Microscope photograph (4× objective) of a membrane that a urine sample was filtered through.
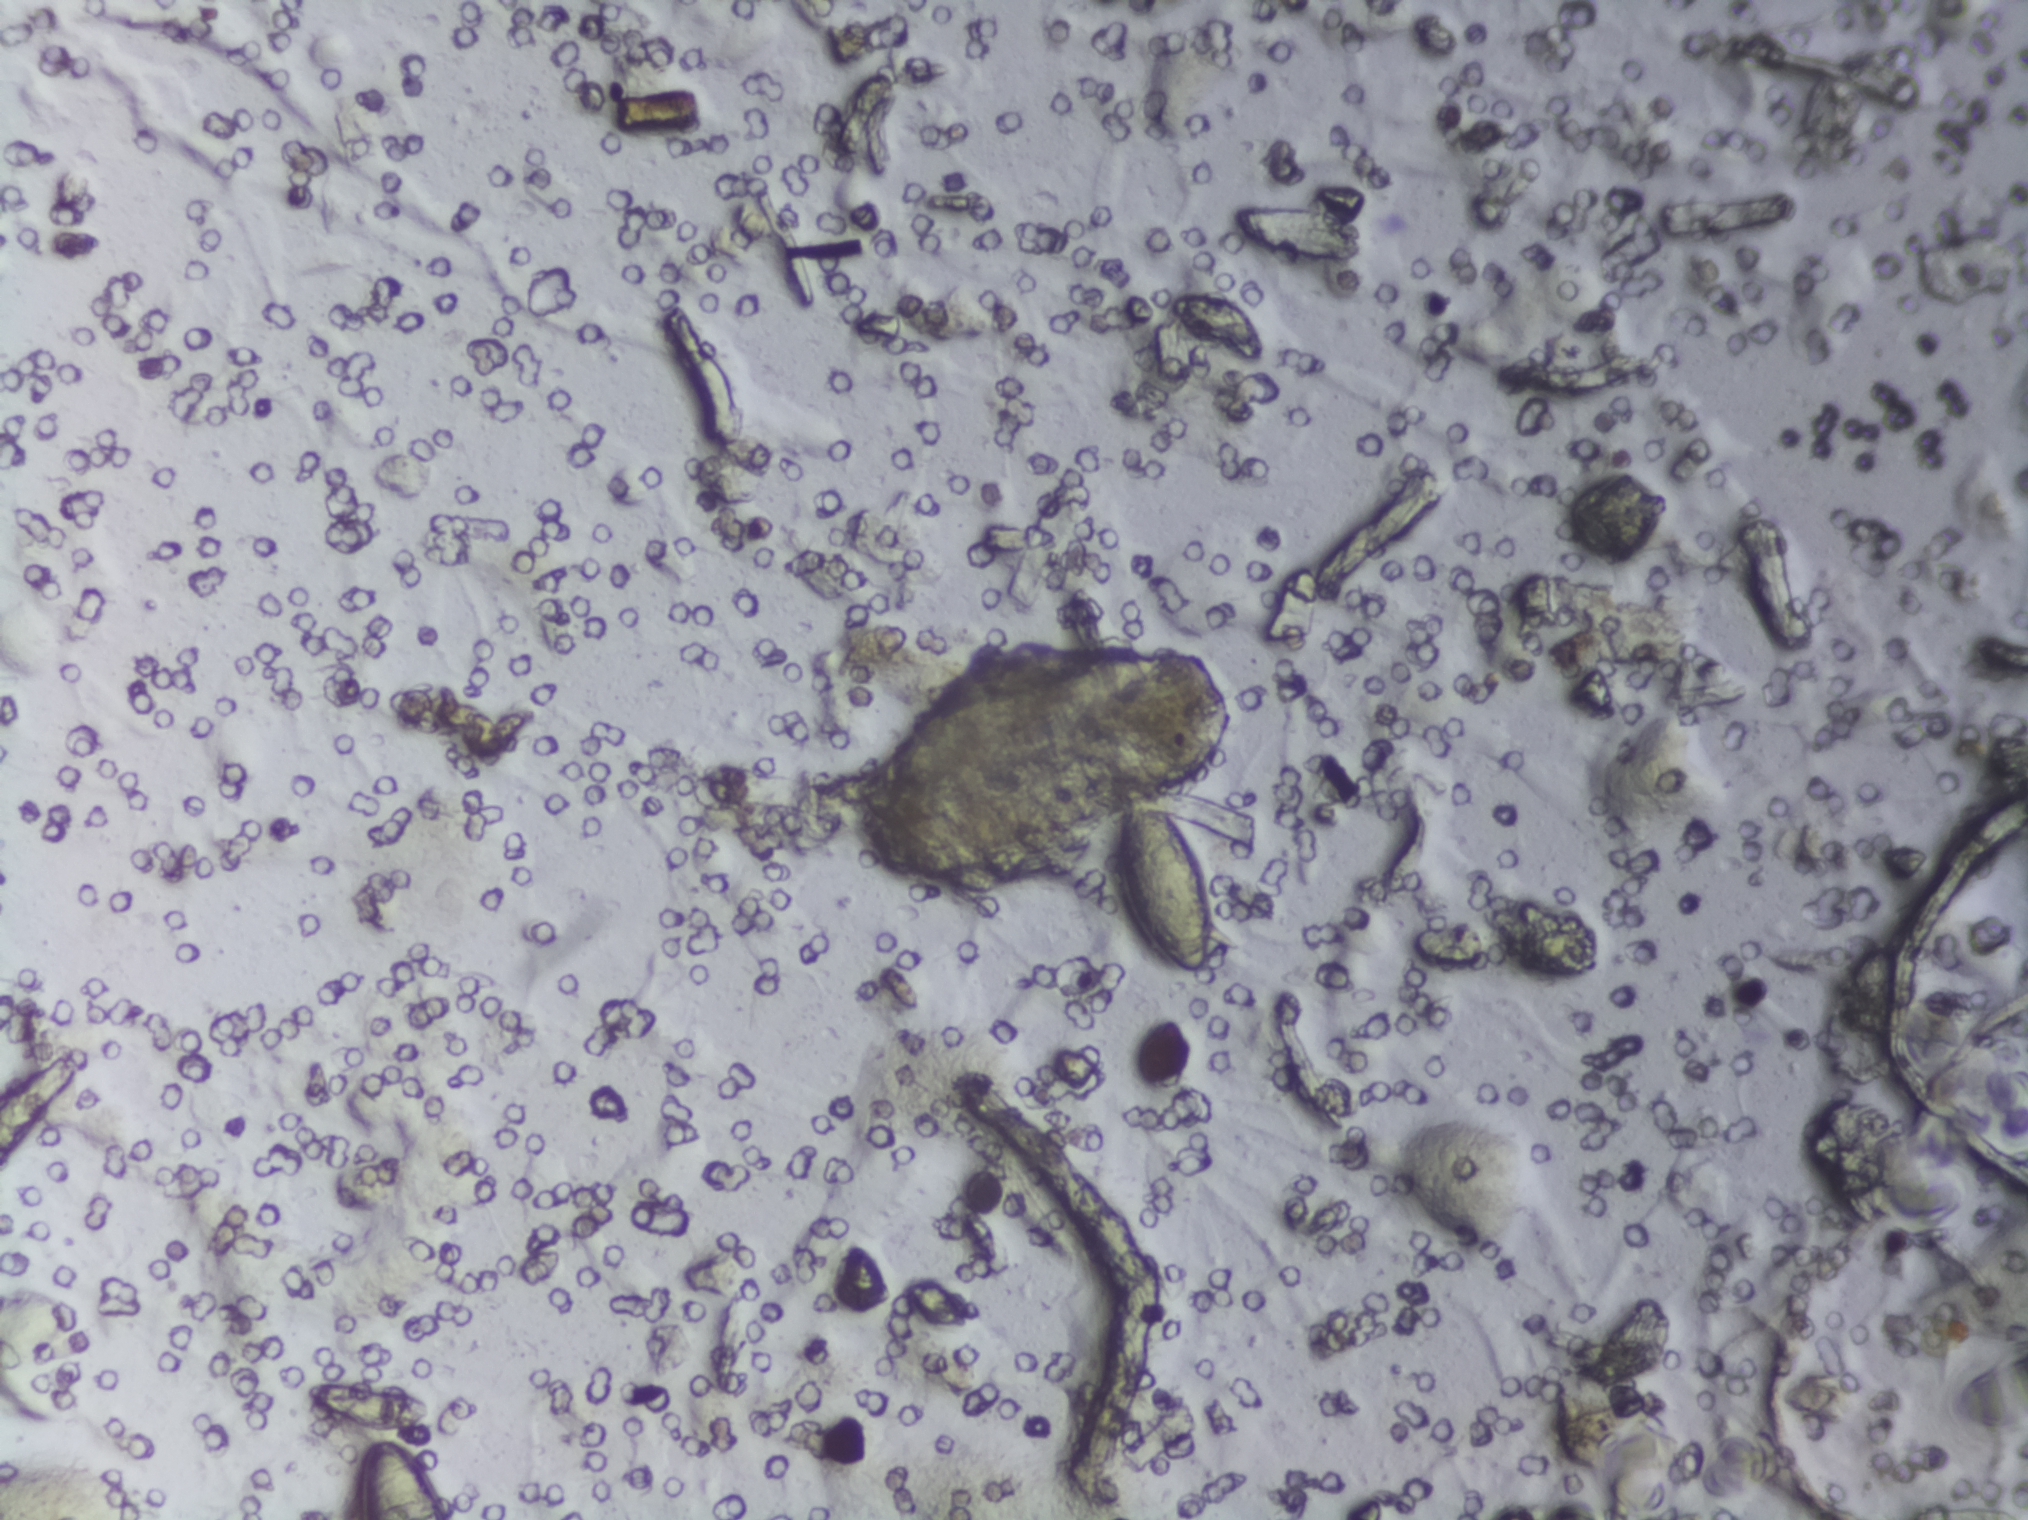
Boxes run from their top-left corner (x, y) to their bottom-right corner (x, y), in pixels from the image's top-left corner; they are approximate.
One area of this image is outlined as Schistosoma eggs: (1112, 789) to (1217, 980). An outlined area can hold more than one egg. A marked egg may occasionally be S. mansoni rather than S. haematobium.